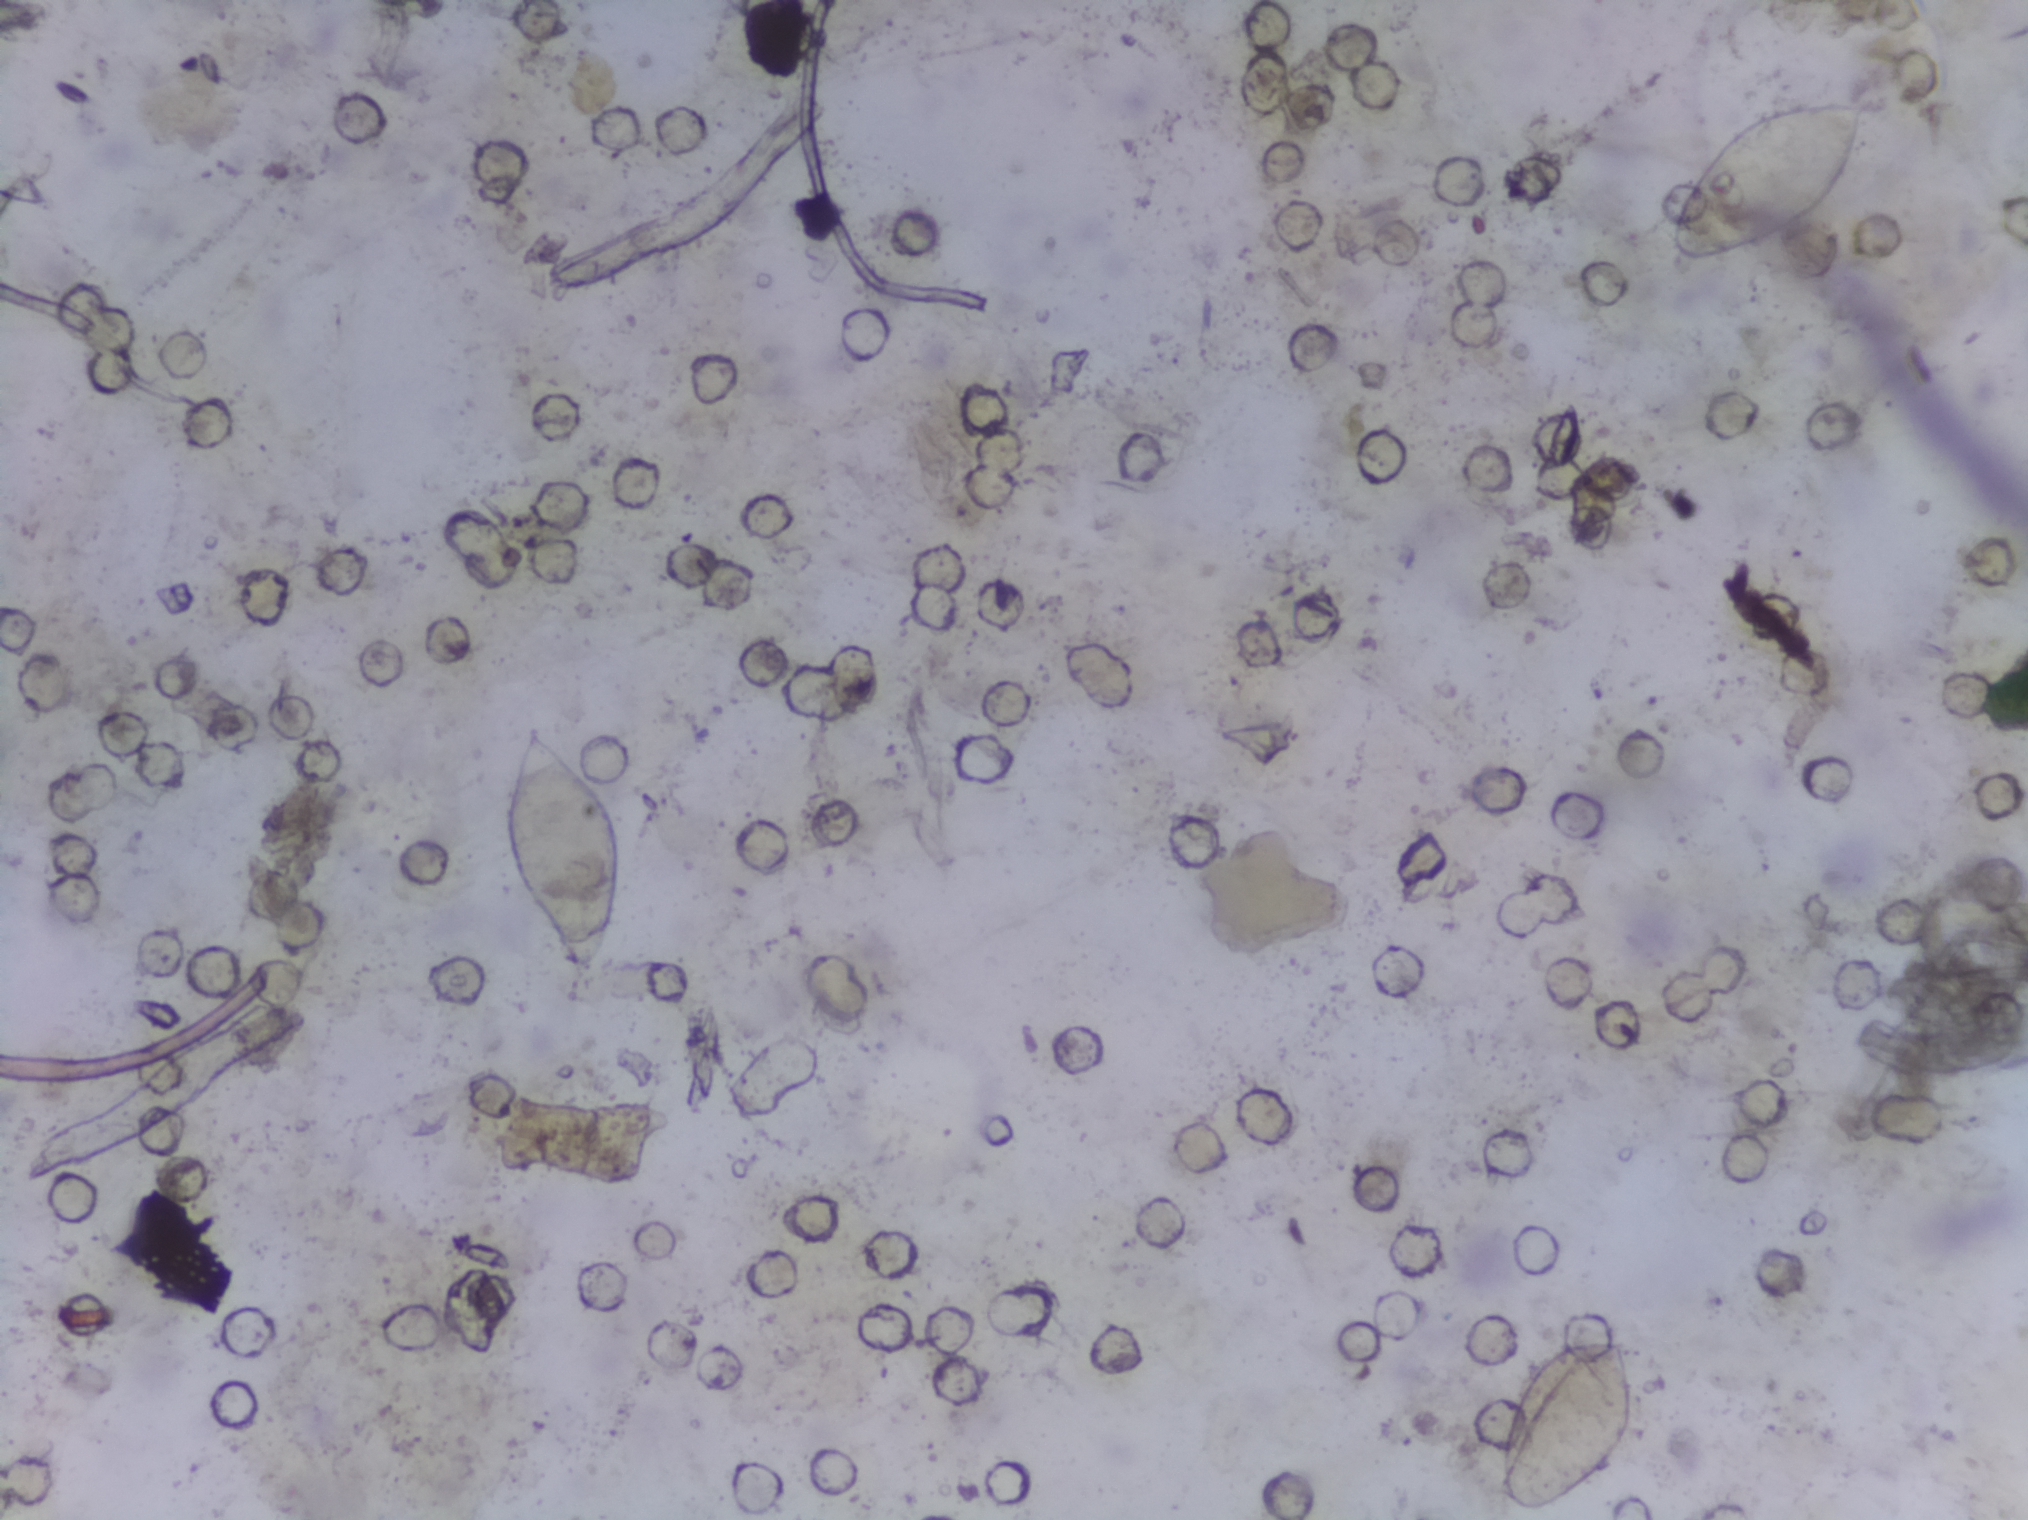
Urine filter membrane photographed through a 4× microscope objective.
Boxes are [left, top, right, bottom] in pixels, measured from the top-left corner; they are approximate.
Findings: three areas outlined as Schistosoma eggs. Locations, left to right: [496, 719, 627, 990]; [1495, 1334, 1635, 1518]; [1668, 93, 1867, 270]. A single outlined area may contain several eggs.